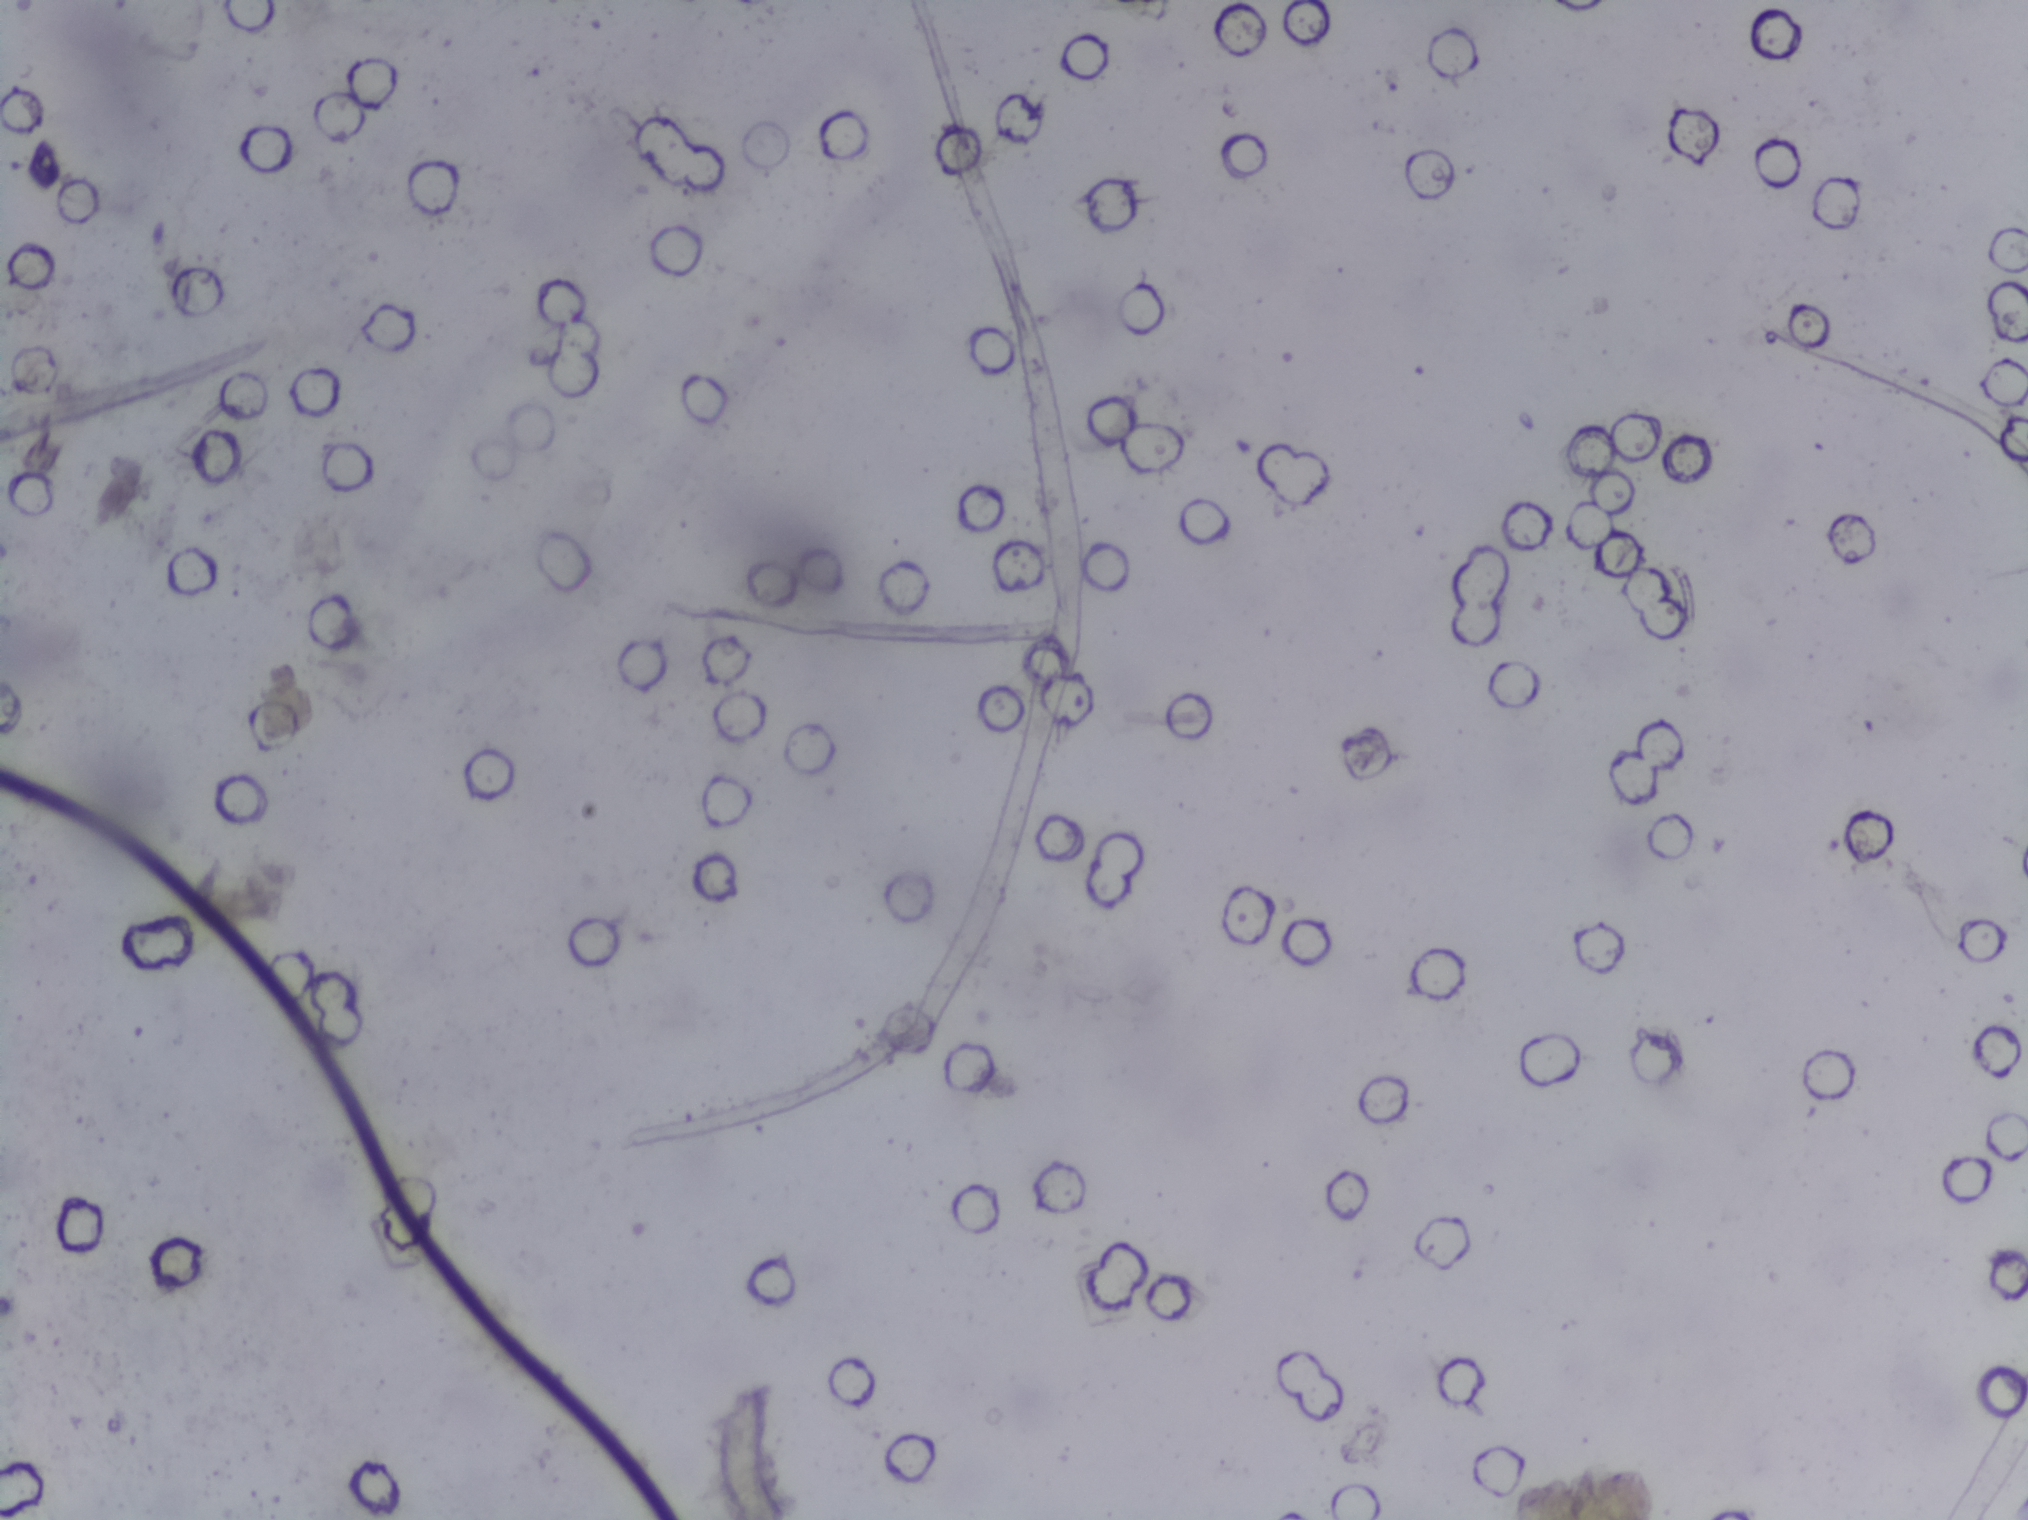
Urine filter membrane photographed through a 4× microscope objective. Field of view: about 1.5 mm wide and 1.1 mm high.
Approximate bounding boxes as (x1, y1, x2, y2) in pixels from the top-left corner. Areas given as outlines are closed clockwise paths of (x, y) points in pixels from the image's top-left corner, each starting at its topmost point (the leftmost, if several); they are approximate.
No area of this image was outlined as a Schistosoma egg.